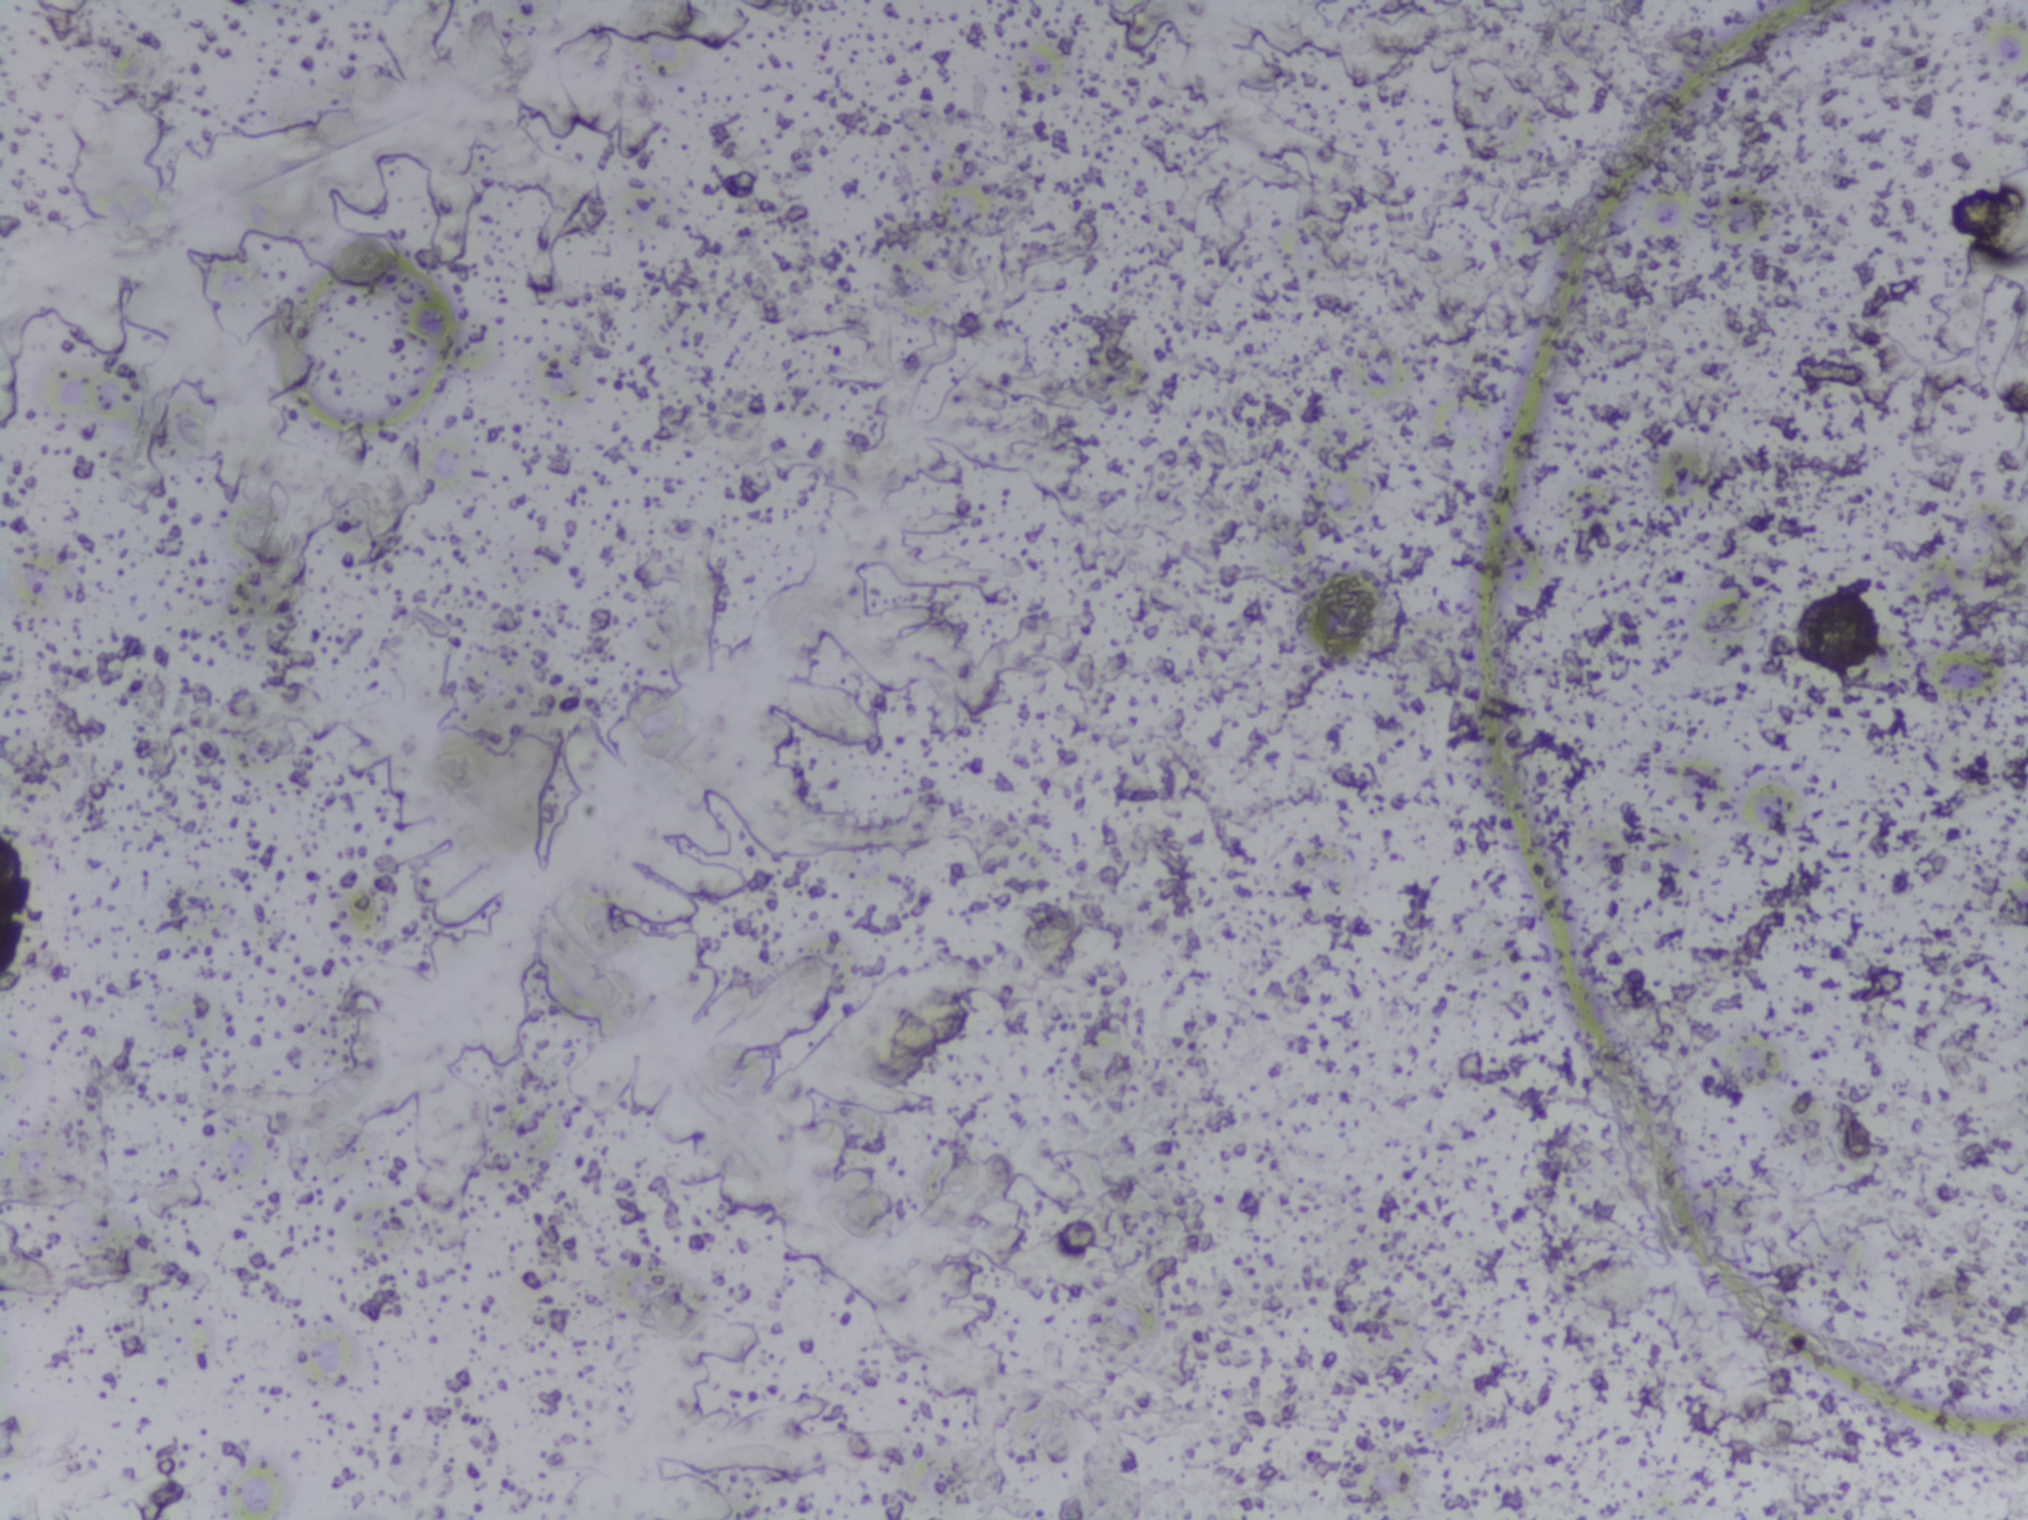
One field of view of a urine filter membrane, 4× objective, 2028 × 1520 pixels.
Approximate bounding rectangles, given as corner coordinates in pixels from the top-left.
The expert annotation marks no Schistosoma egg in this field of view.